Urine filter membrane photographed through a 4× microscope objective. Field of view: about 1.5 mm wide and 1.1 mm high.
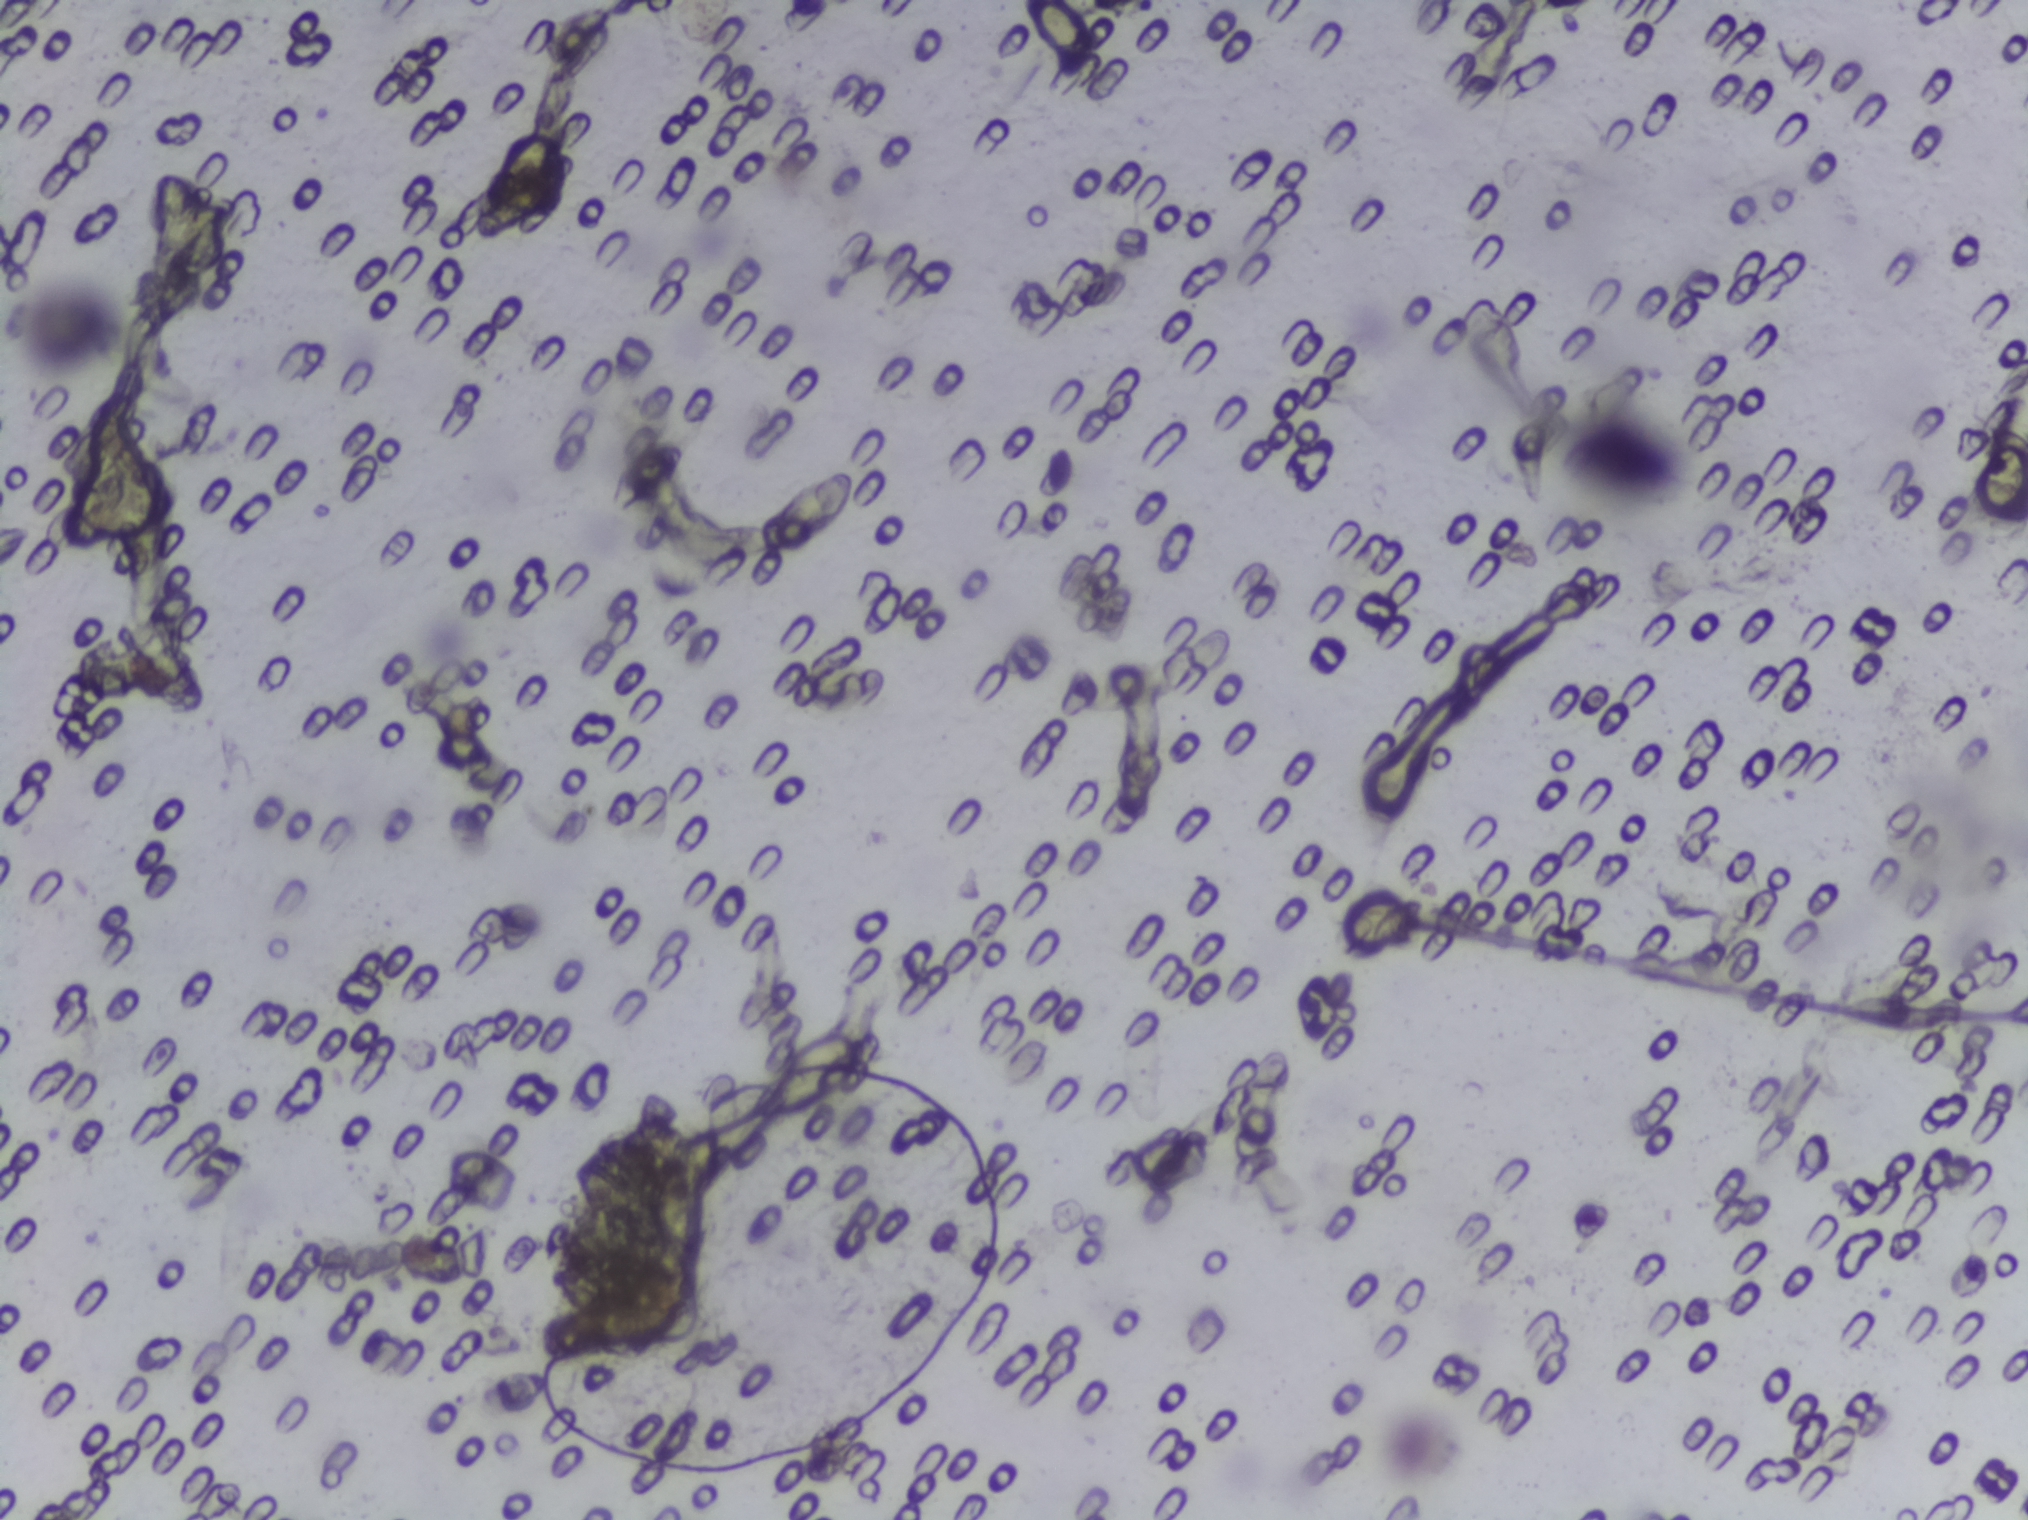
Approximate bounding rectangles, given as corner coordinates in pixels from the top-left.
Three areas of this image are outlined as Schistosoma eggs, from left to right: (x1=147, y1=169, x2=200, y2=276); (x1=488, y1=133, x2=555, y2=206); (x1=1027, y1=0, x2=1091, y2=62) (reaching the top edge of the frame). Eggs that touch can end up inside the same outlined area.